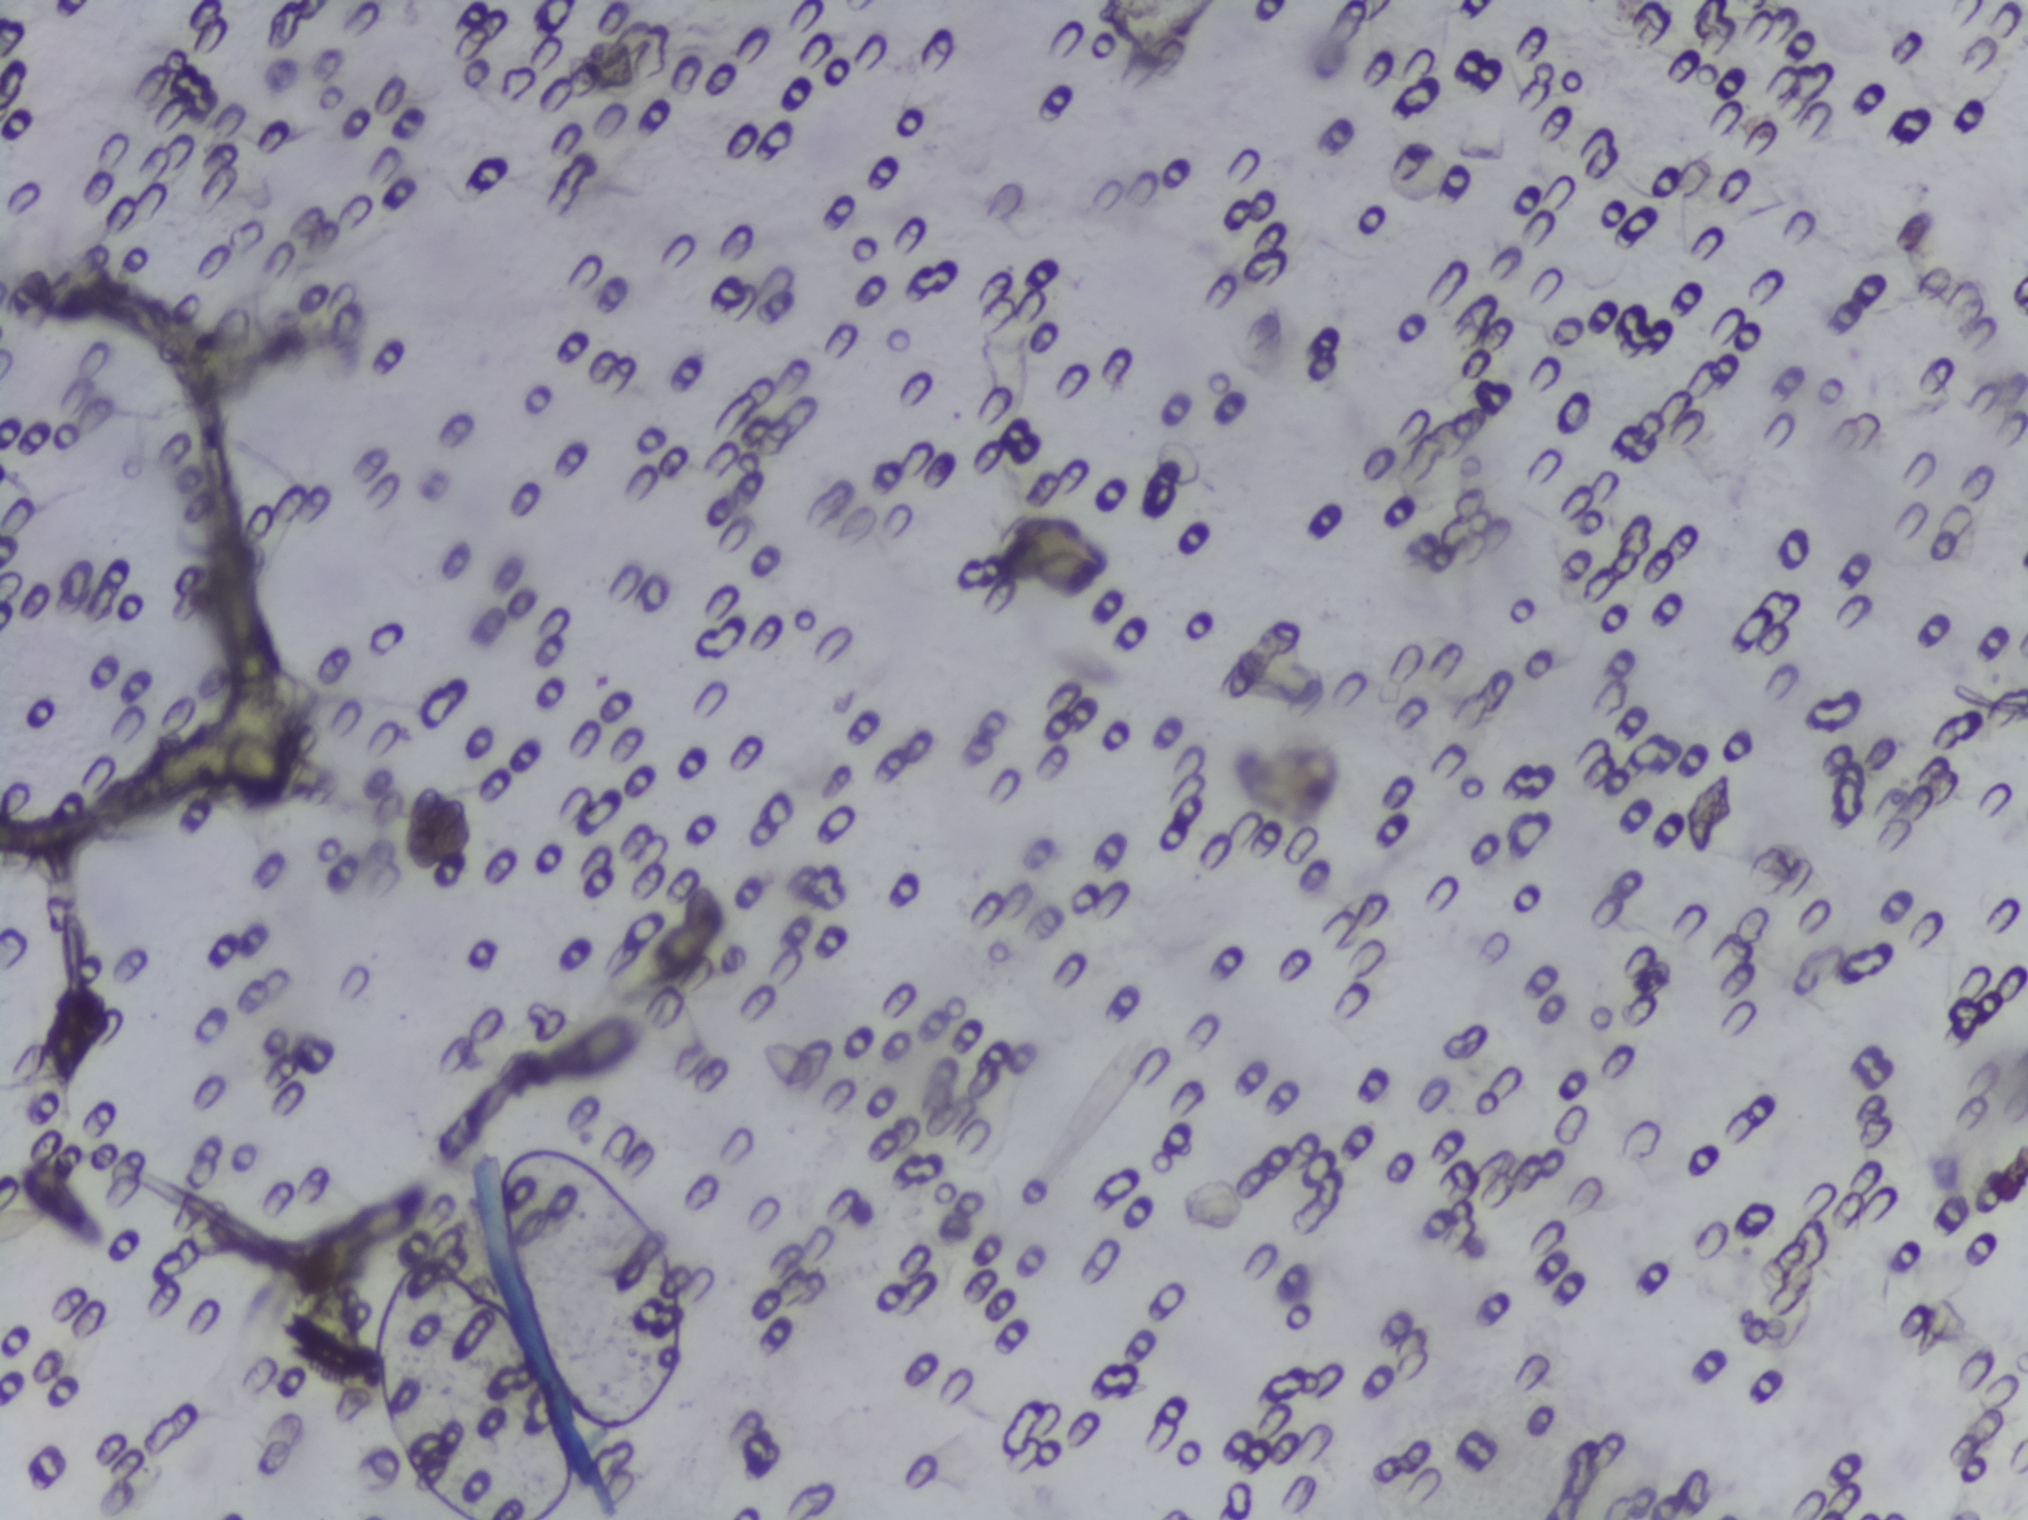
Urine filter membrane photographed through a 4× microscope objective.
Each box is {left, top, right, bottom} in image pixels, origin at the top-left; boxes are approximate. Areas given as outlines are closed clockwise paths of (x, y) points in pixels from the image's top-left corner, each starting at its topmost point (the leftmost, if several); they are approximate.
The expert annotation marks no Schistosoma egg in this field of view.